Microscope photograph (4× objective) of a membrane that a urine sample was filtered through. The image covers about 1.5 × 1.1 mm of the membrane.
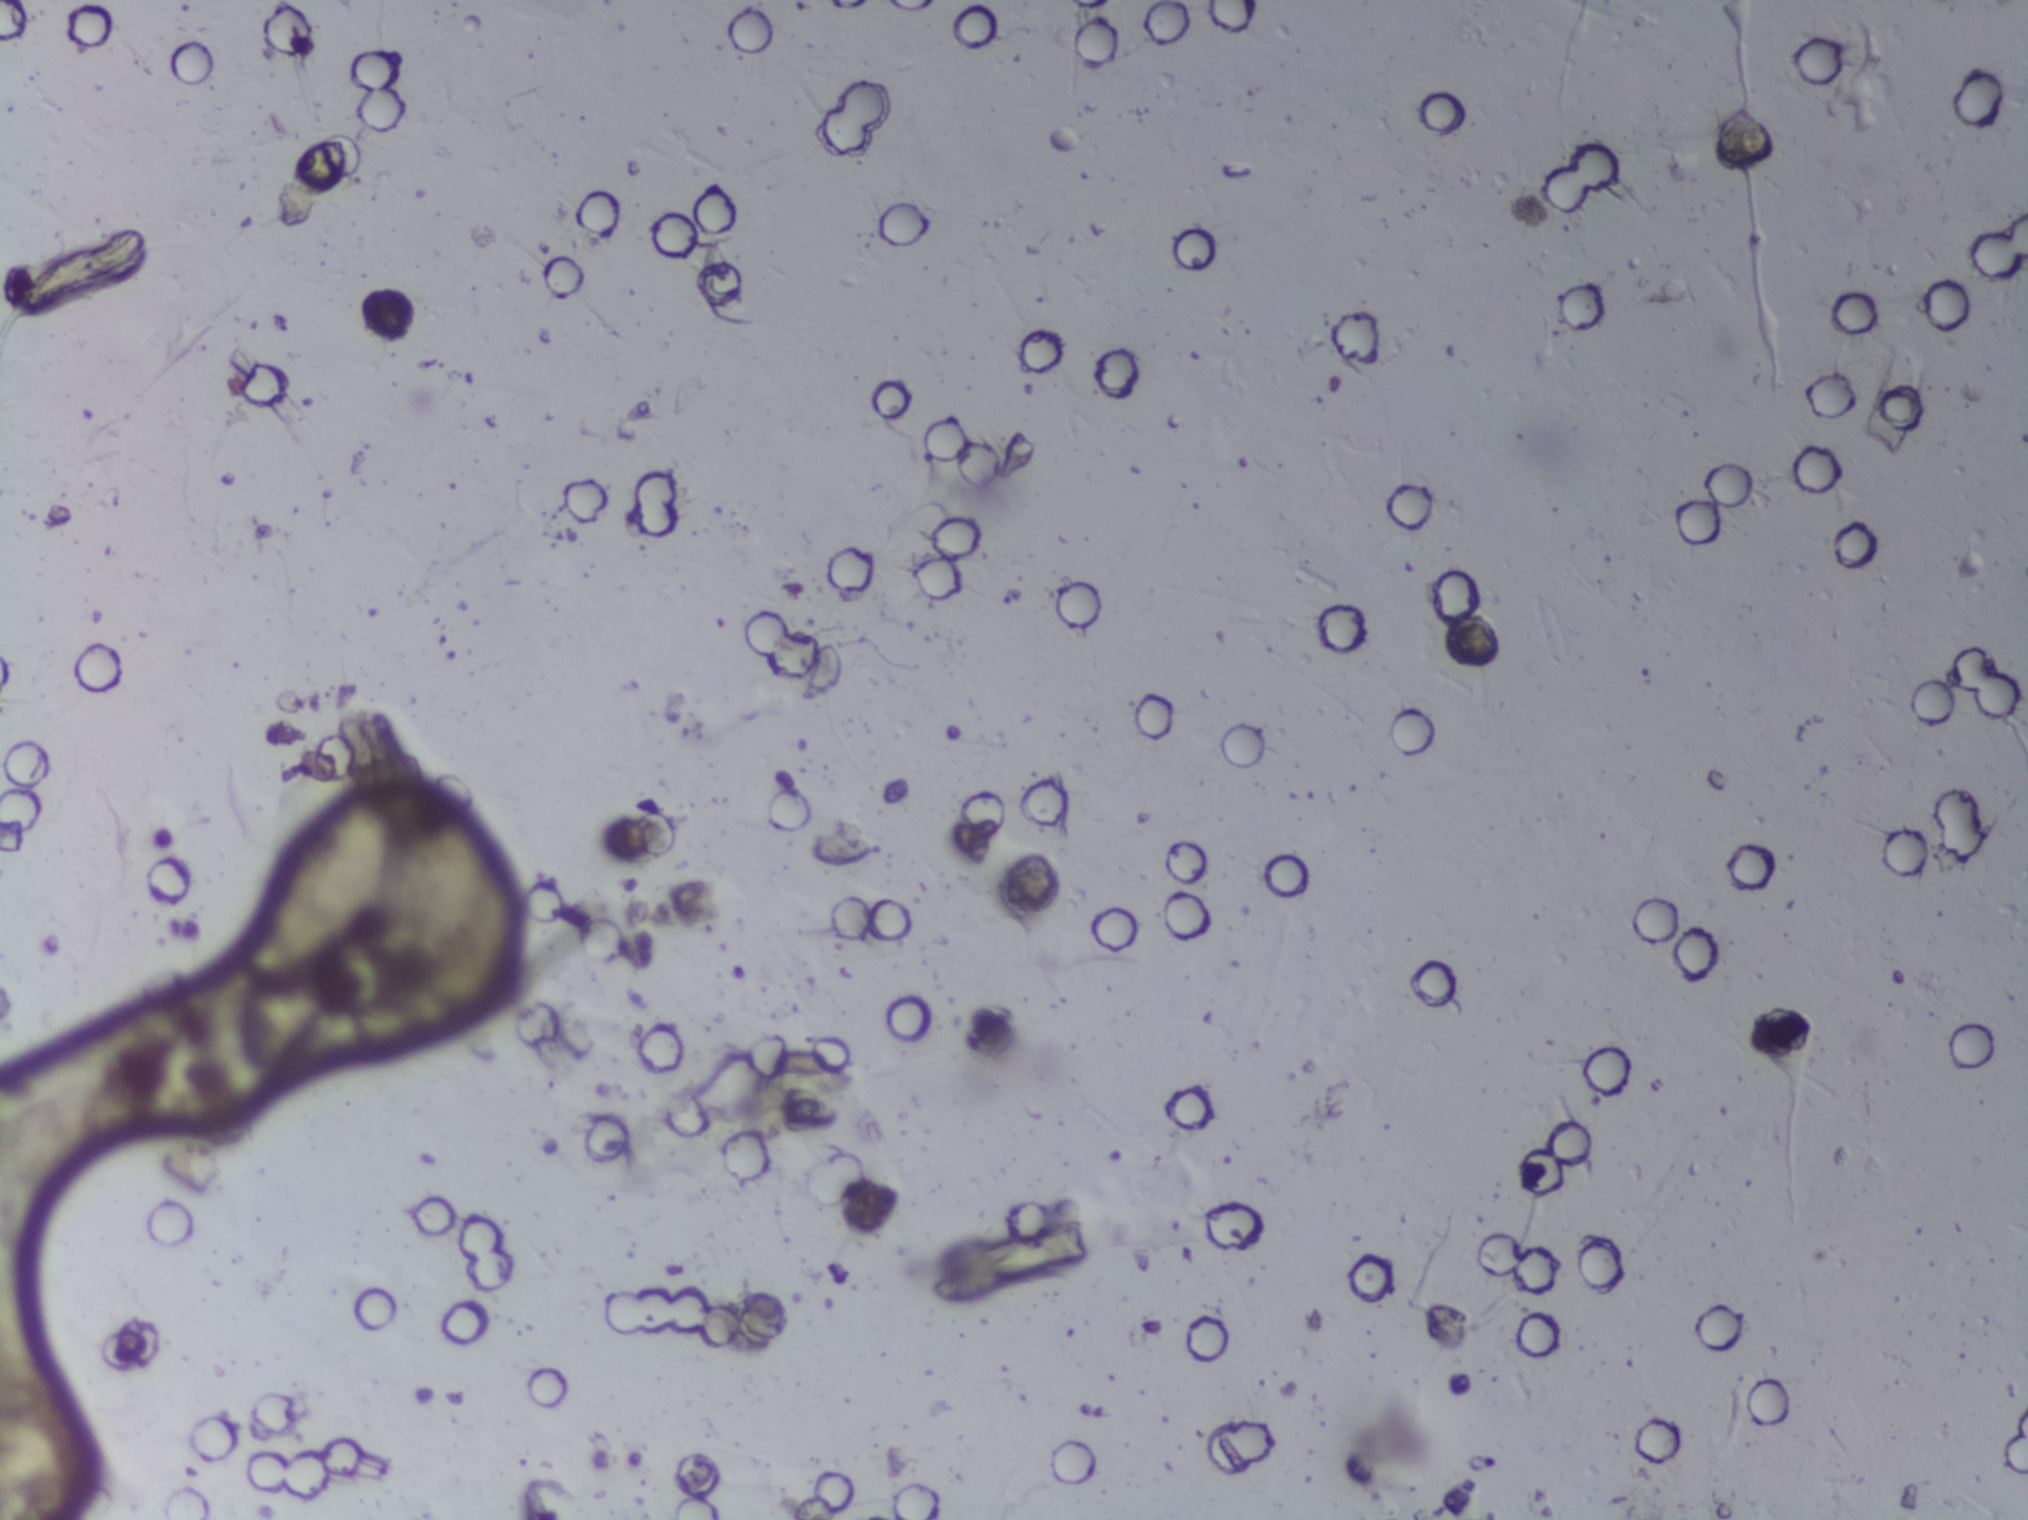
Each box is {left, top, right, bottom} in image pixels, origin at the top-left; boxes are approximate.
Schistosoma eggs are outlined in the expert annotation at {0, 1083, 78, 1281} (reaching the left edge of the frame) and {234, 779, 483, 1010} (left to right). Eggs that touch can end up inside the same outlined area.